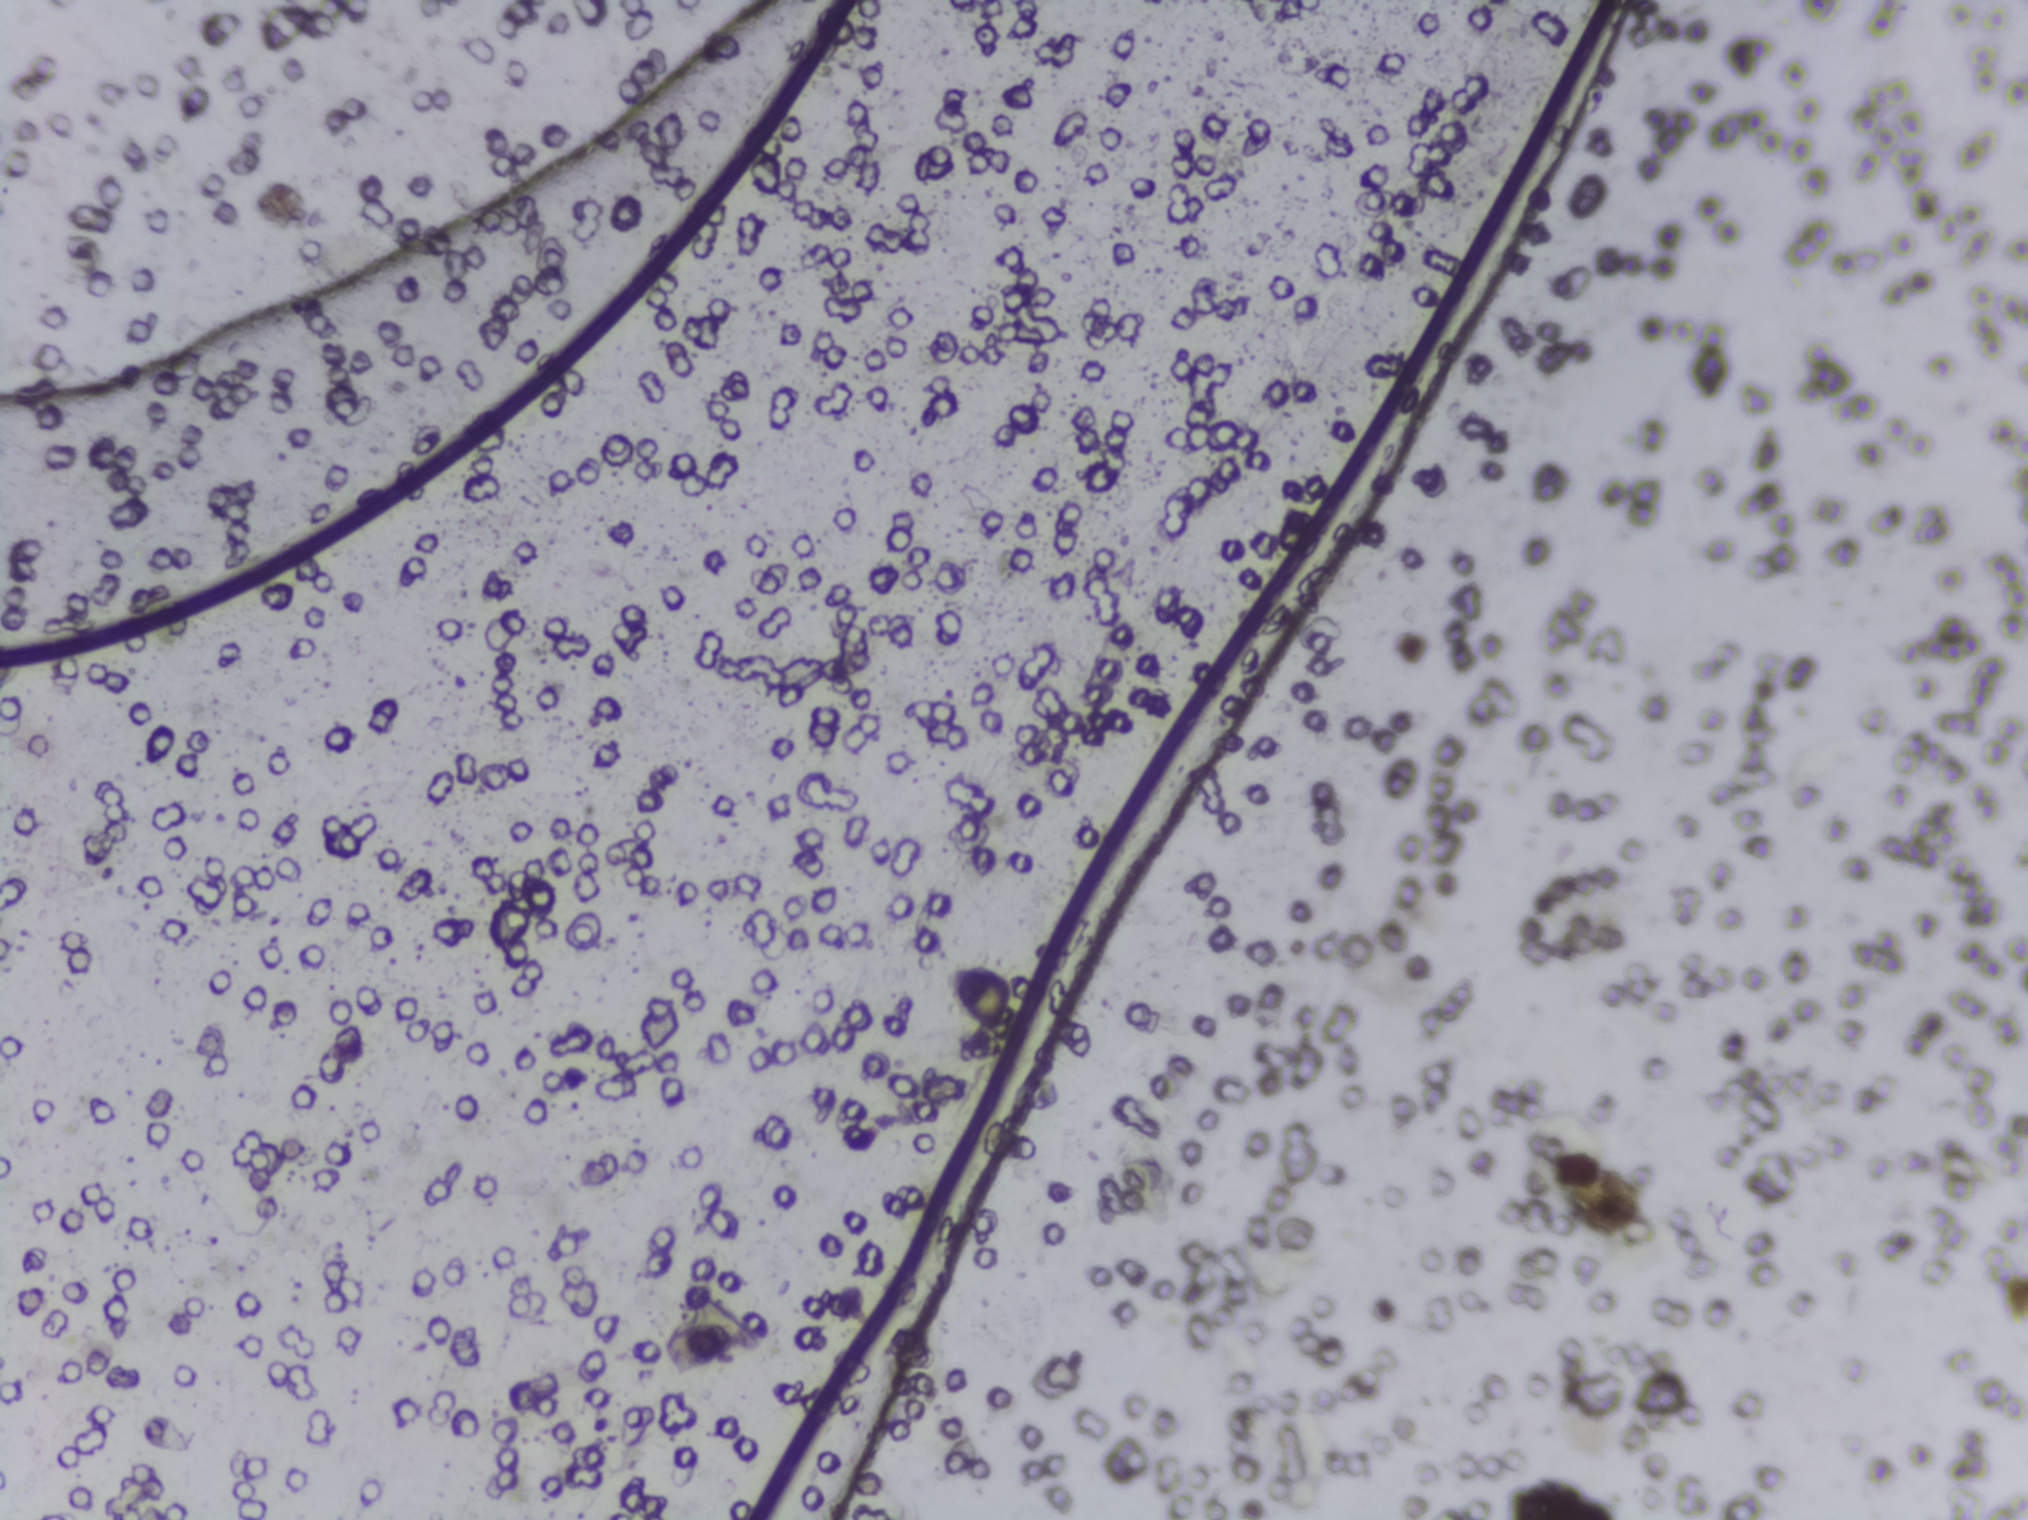
Urine filtration membrane under a 4× objective, photographed by an automated digital microscope. The field of view is about 1.5 mm × 1.1 mm.
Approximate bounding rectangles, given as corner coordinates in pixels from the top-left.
No Schistosoma egg is outlined in this image's expert annotation.